Photograph from an automated digital microscope: urine filter membrane, 4× objective.
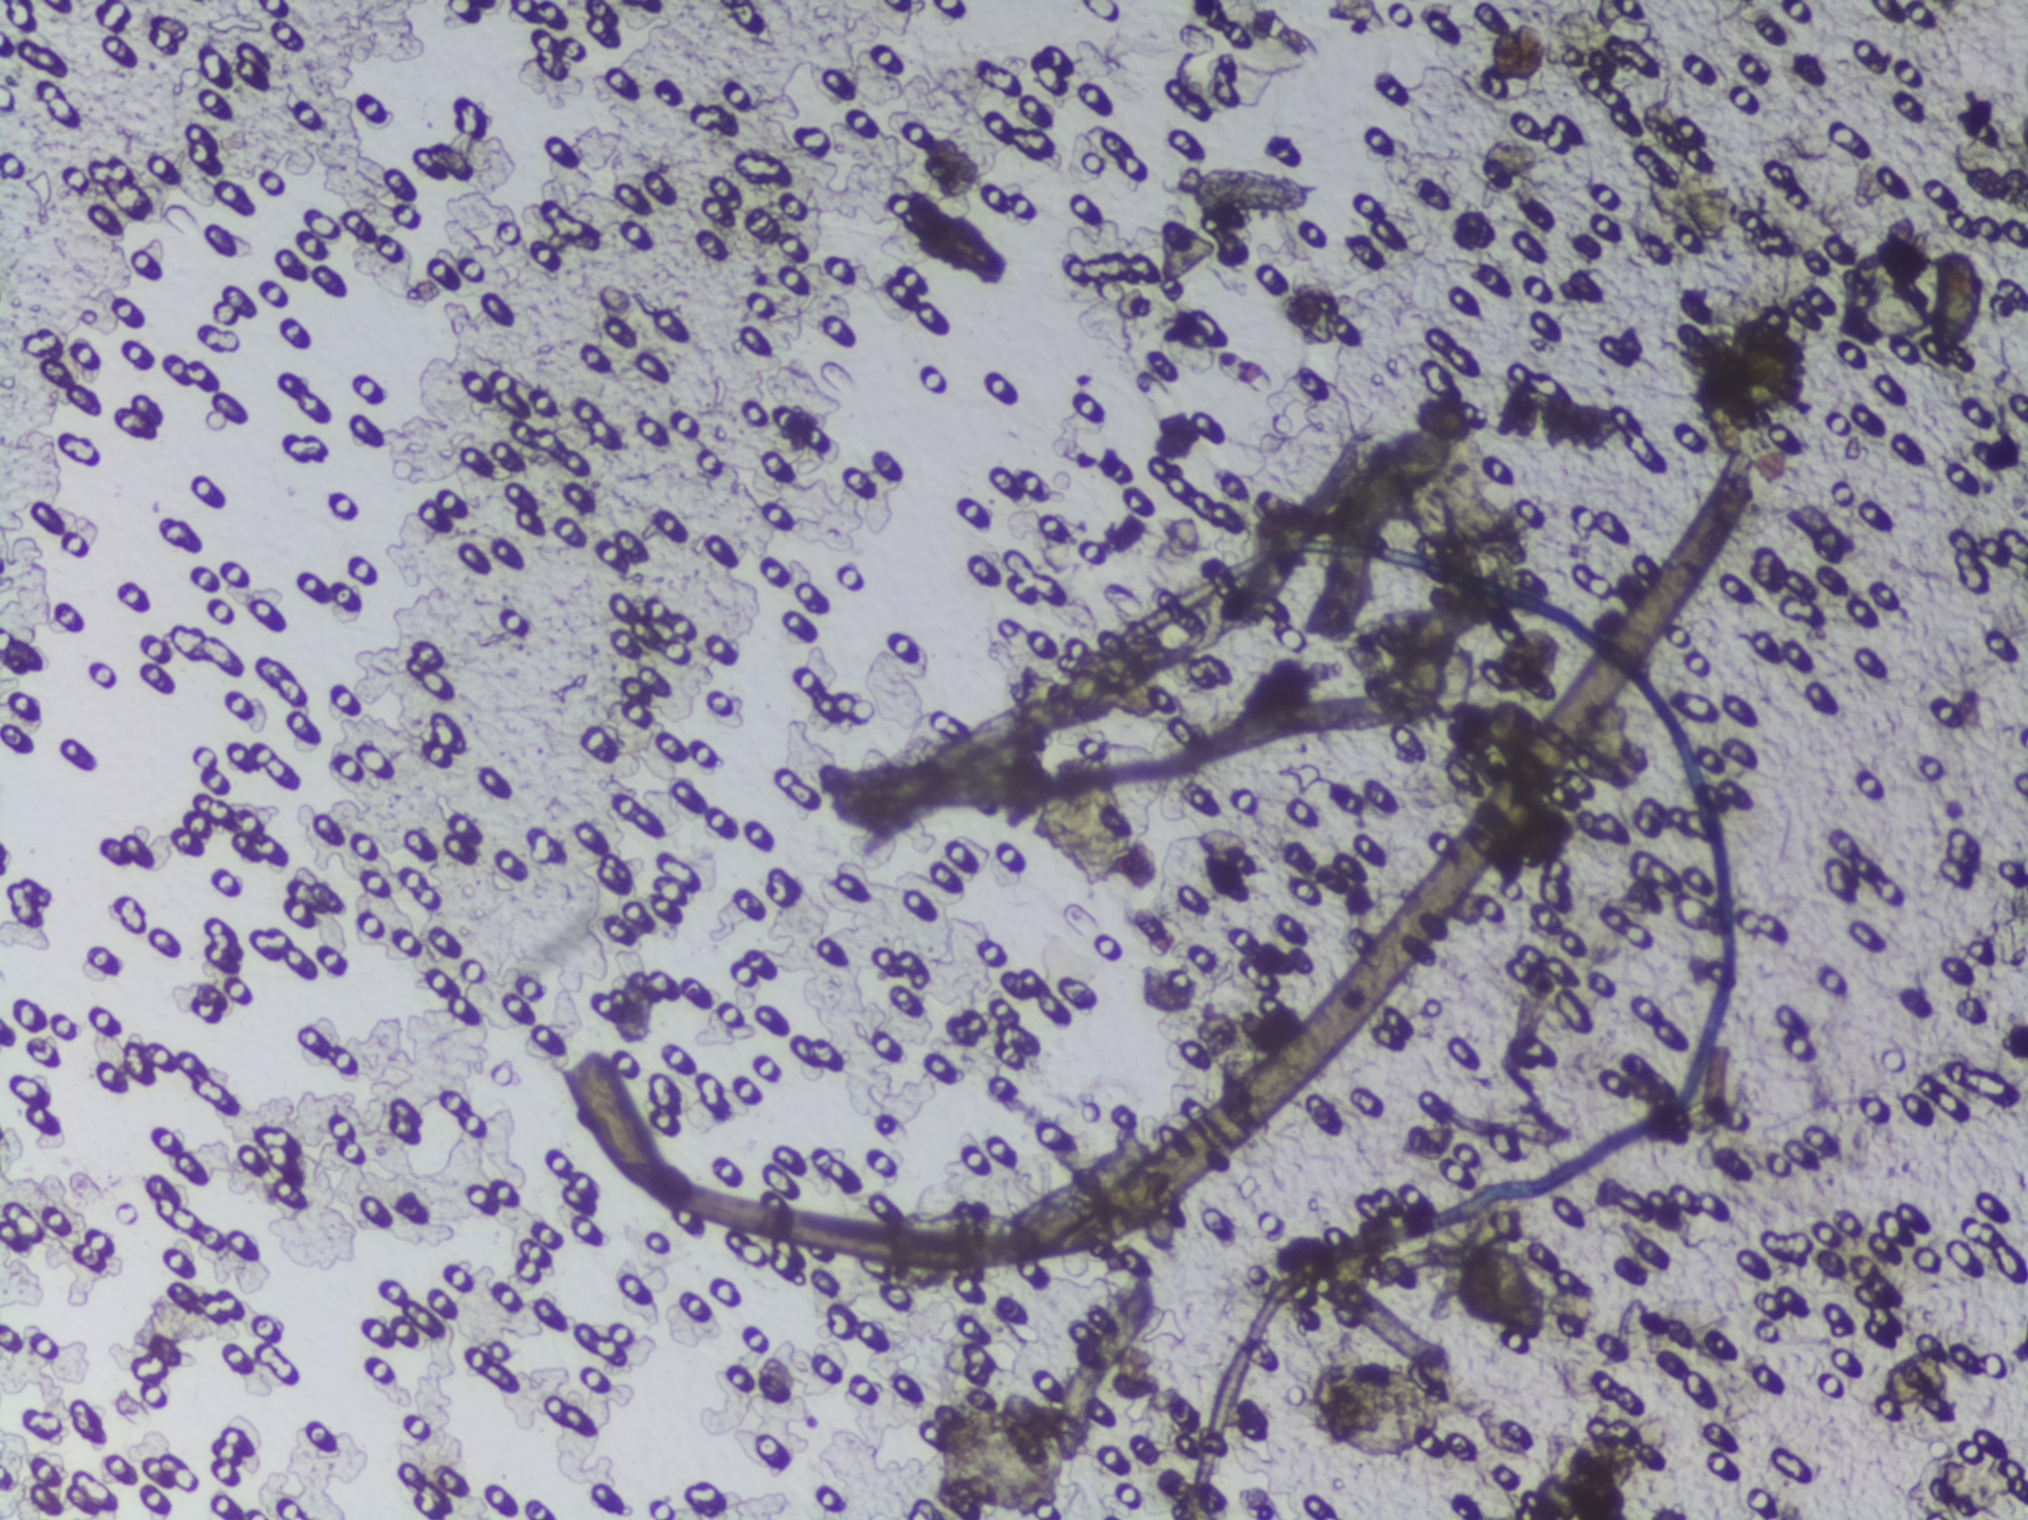
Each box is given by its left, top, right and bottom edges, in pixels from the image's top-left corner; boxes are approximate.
The expert annotation outlines no Schistosoma egg in this image.